Photograph from an automated digital microscope: urine filter membrane, 4× objective.
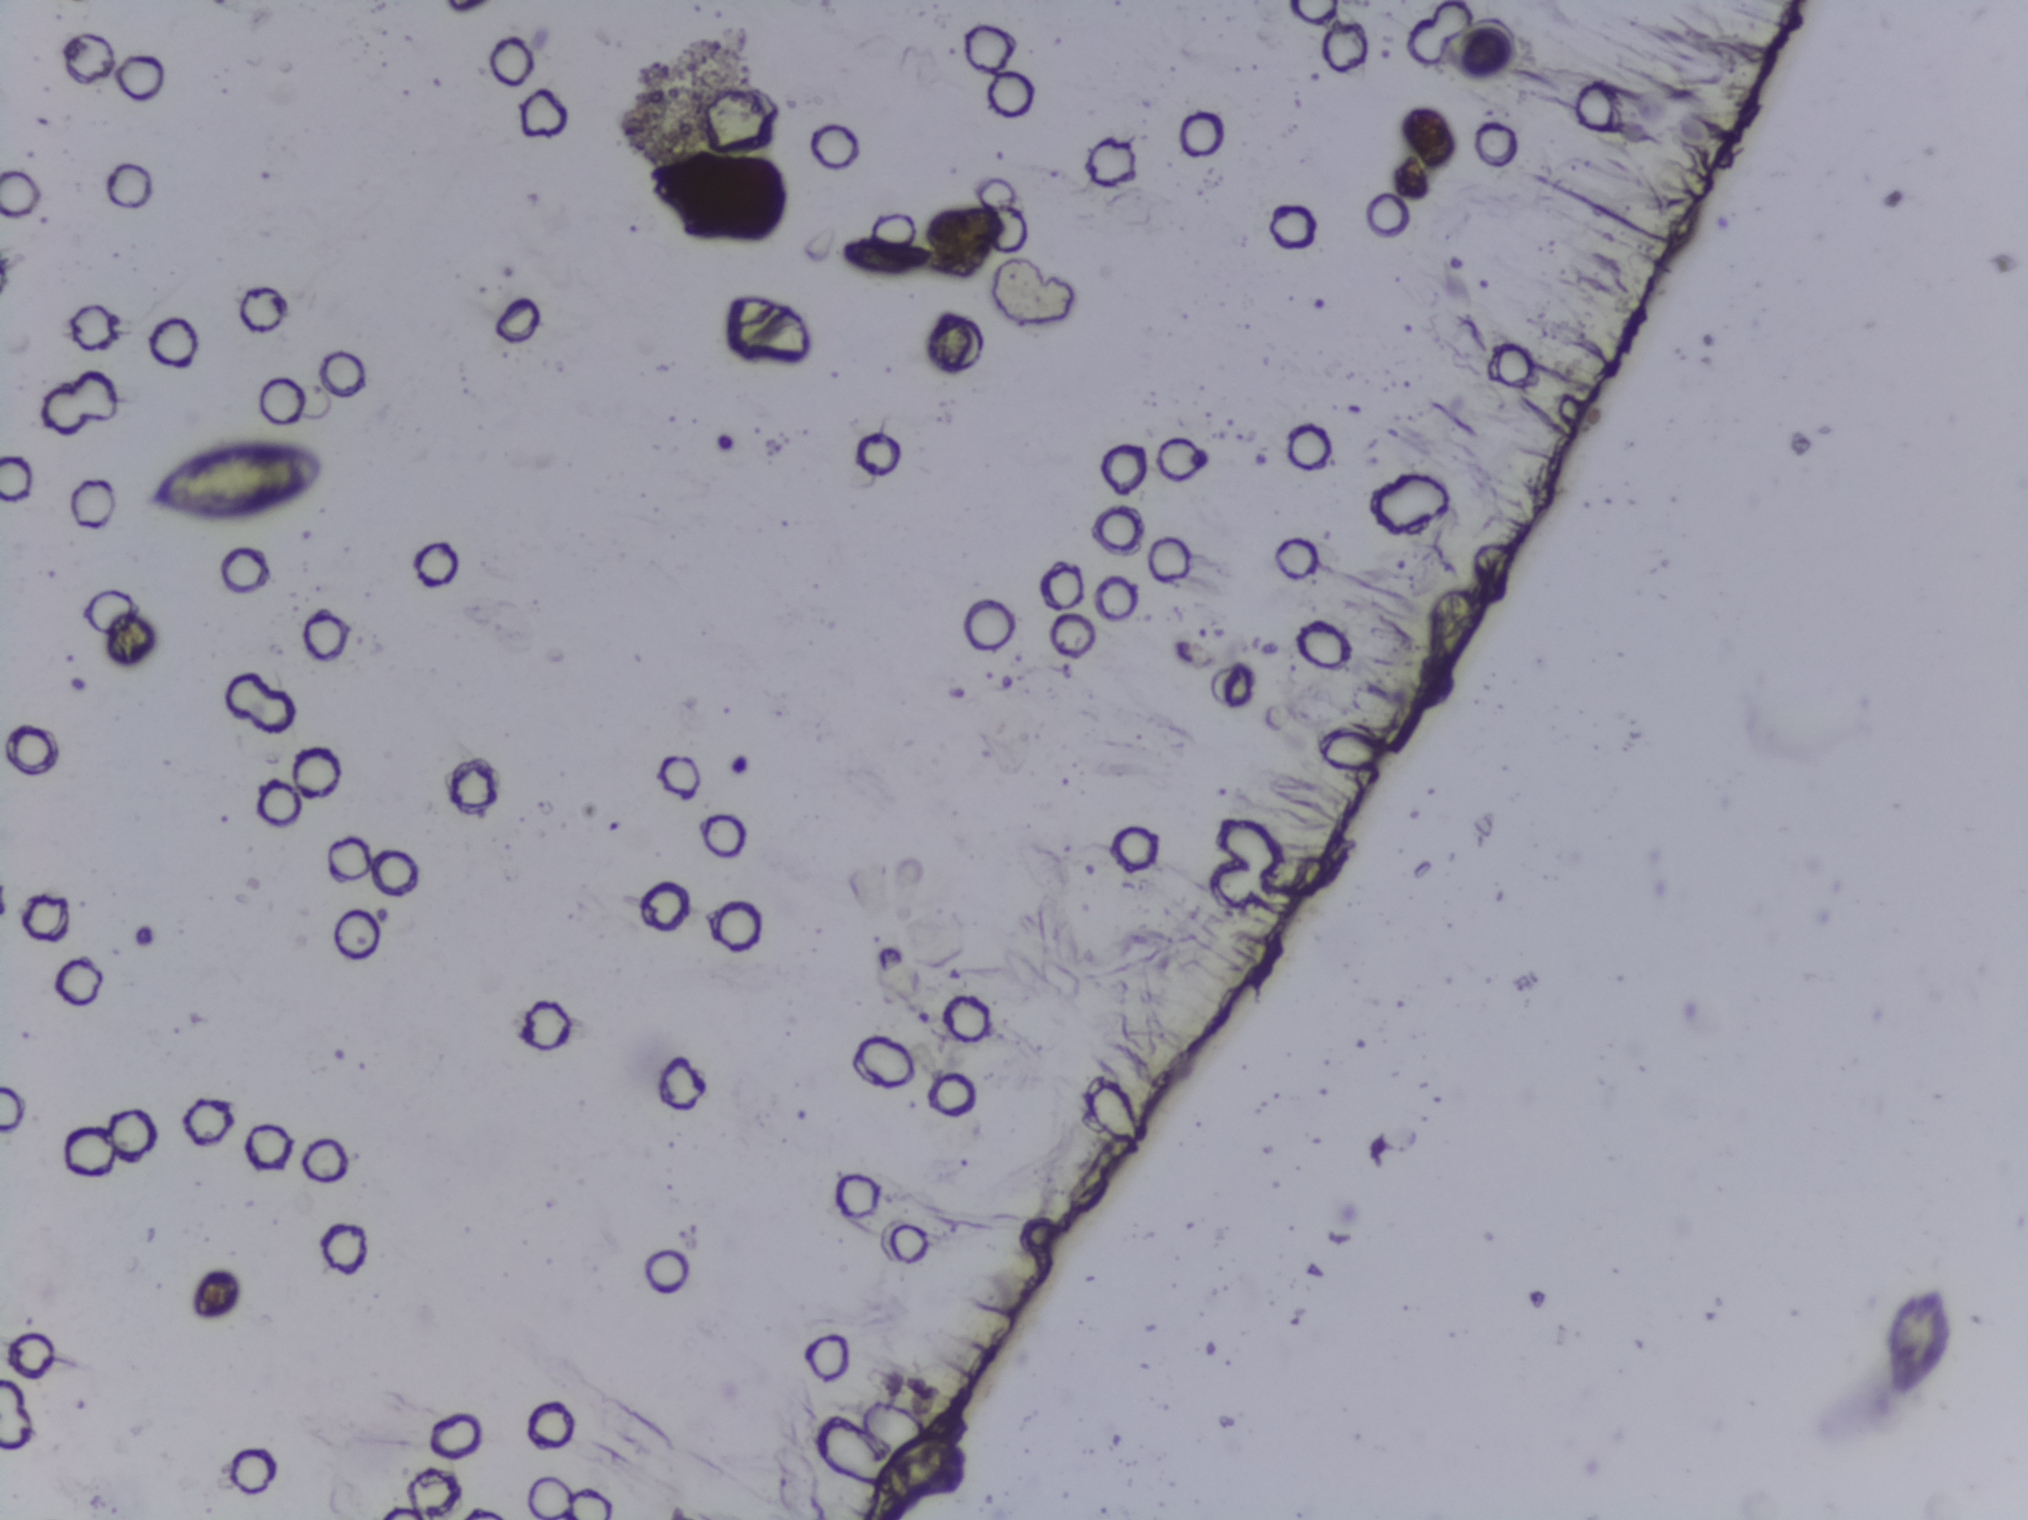
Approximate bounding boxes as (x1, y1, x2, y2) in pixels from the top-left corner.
Findings: one area outlined as Schistosoma eggs. Location: (134, 431, 344, 525). A single outlined area may contain several eggs.